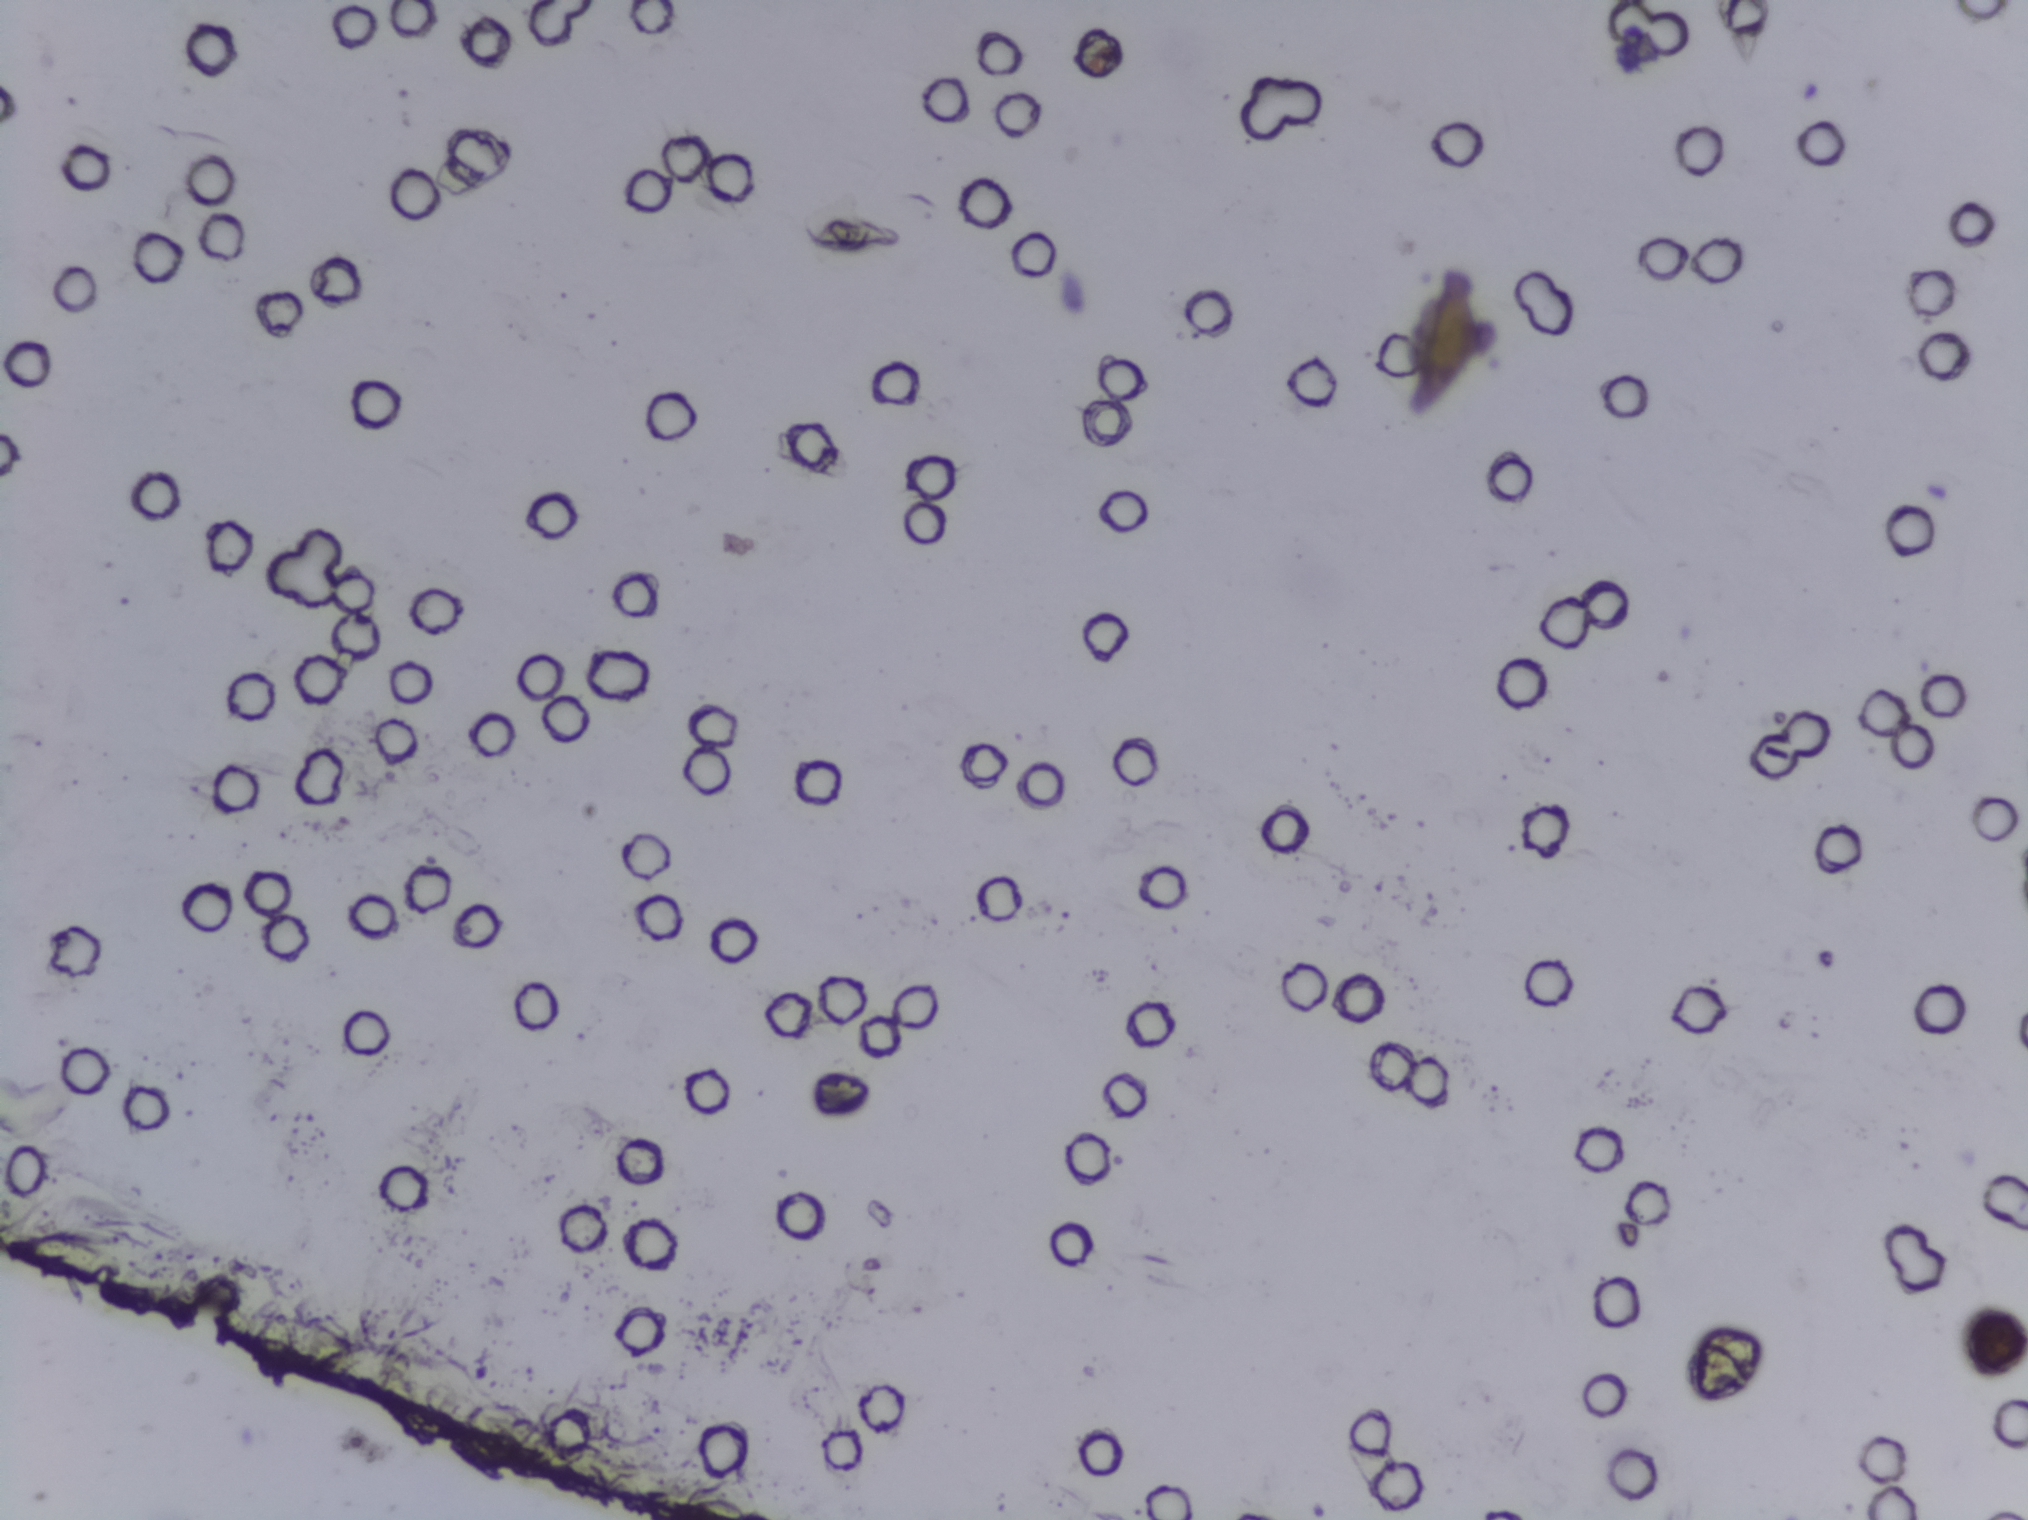
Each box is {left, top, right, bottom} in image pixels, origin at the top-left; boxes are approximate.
The expert annotation outlines no Schistosoma egg in this image.
Urine filtration membrane under a 4× objective, photographed by an automated digital microscope. The image covers about 1.5 × 1.1 mm of the membrane.